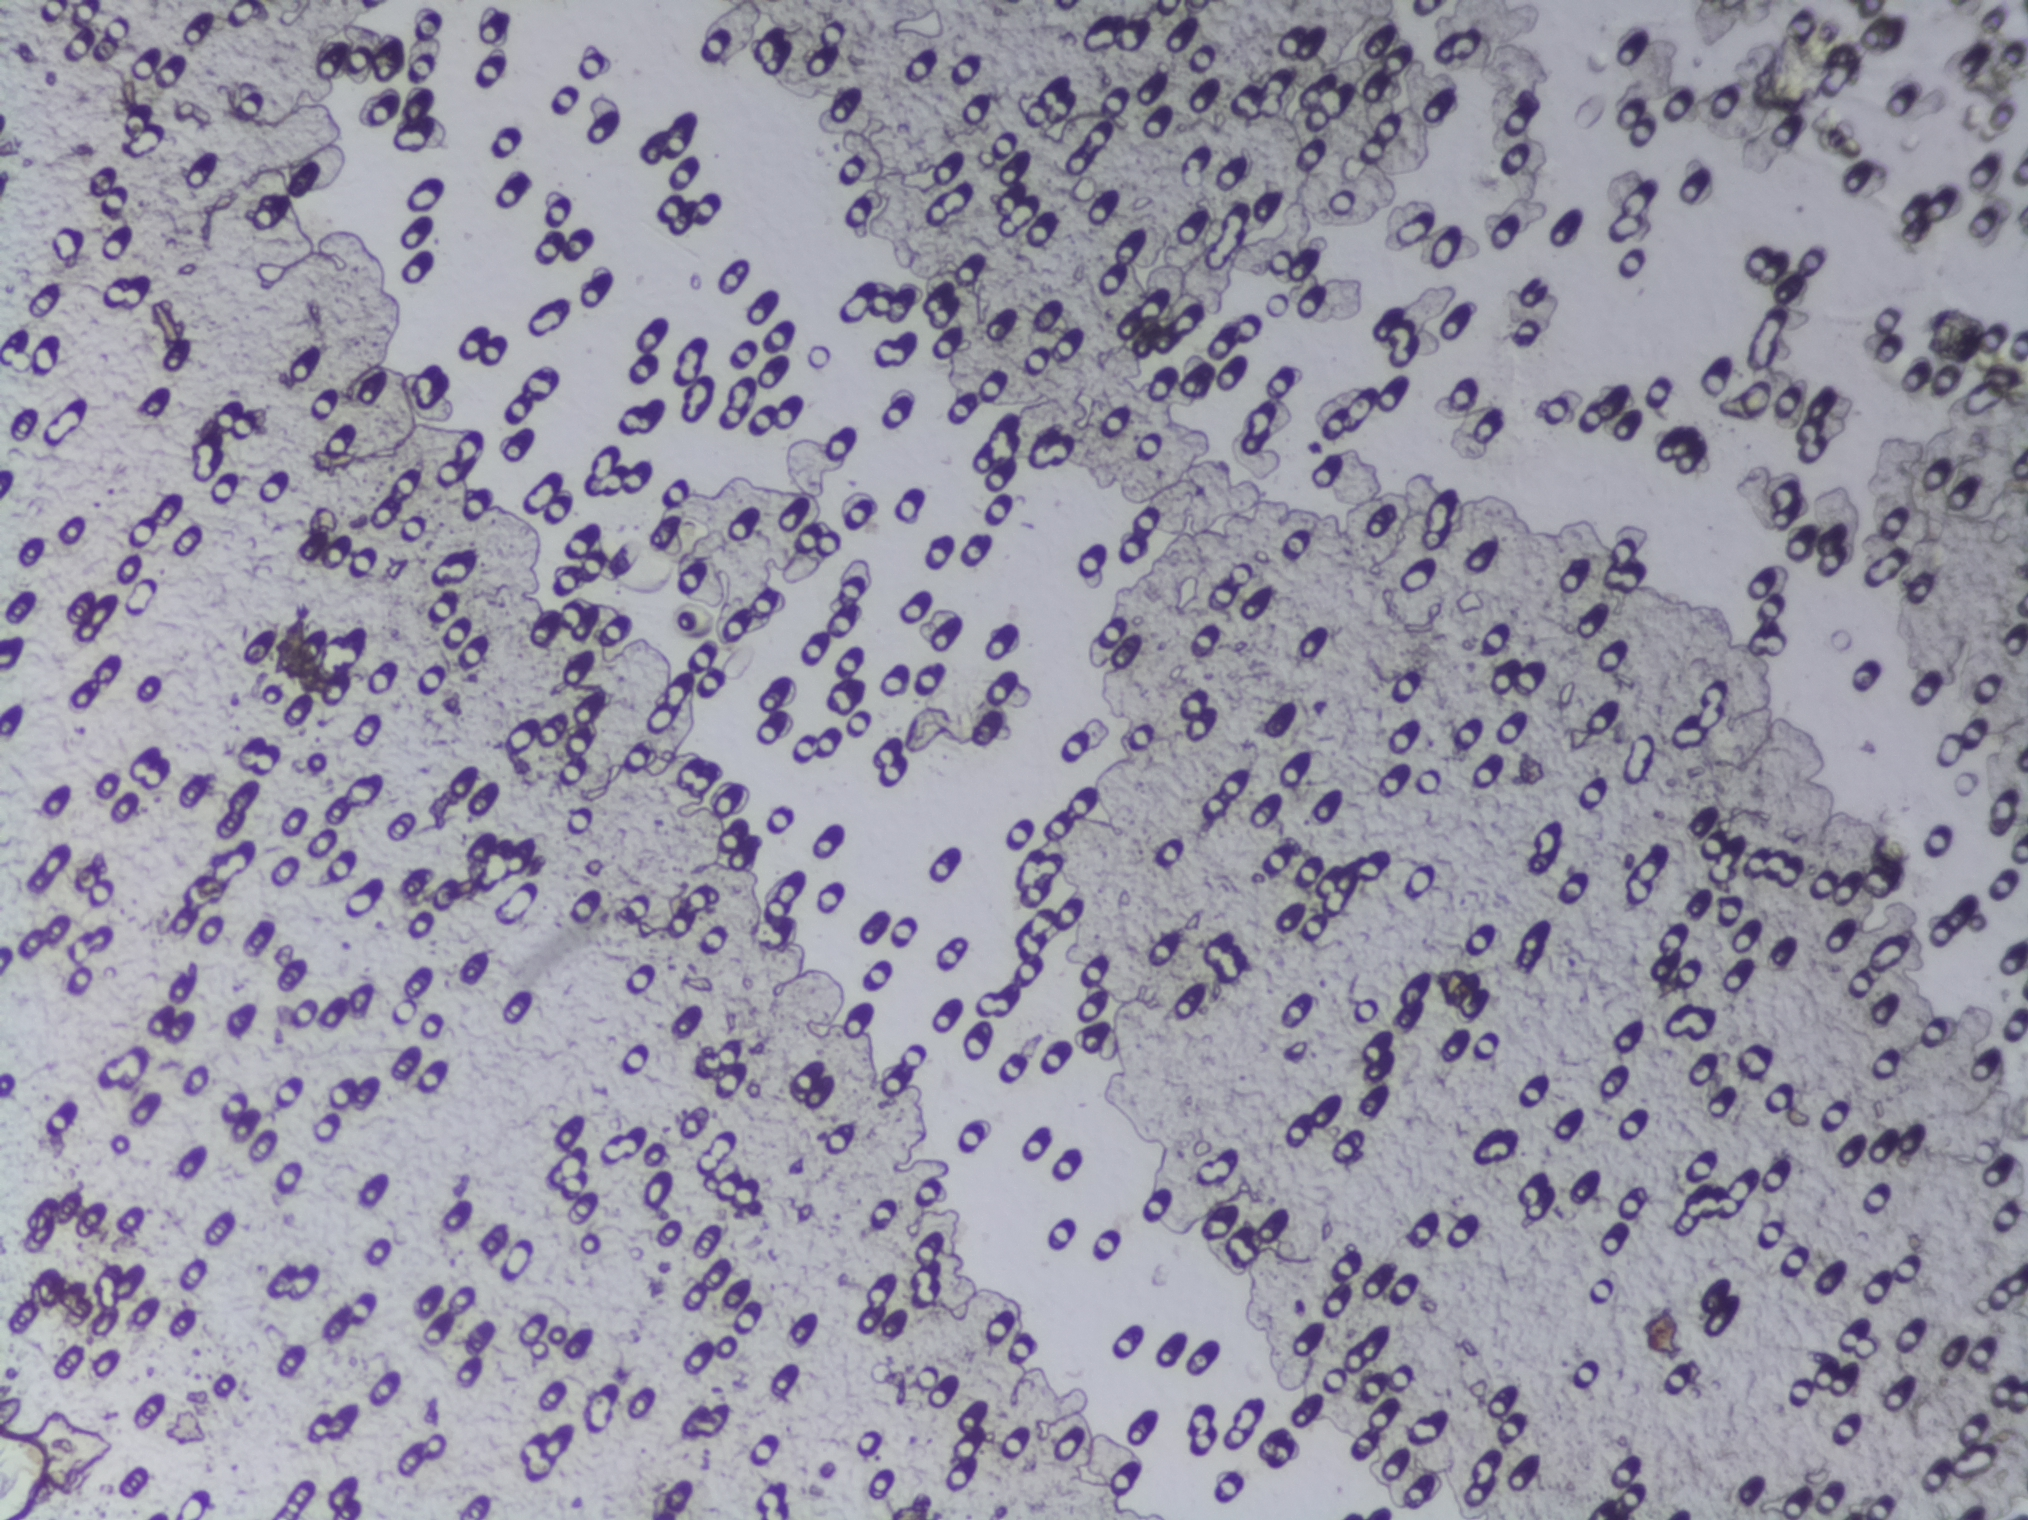
One field of view of a urine filter membrane, 4× objective, 2028 × 1520 pixels.
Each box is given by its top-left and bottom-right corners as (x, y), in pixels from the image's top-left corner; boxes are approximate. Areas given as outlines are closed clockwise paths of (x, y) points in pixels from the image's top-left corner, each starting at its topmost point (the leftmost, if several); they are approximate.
No area of this image was outlined as a Schistosoma egg.